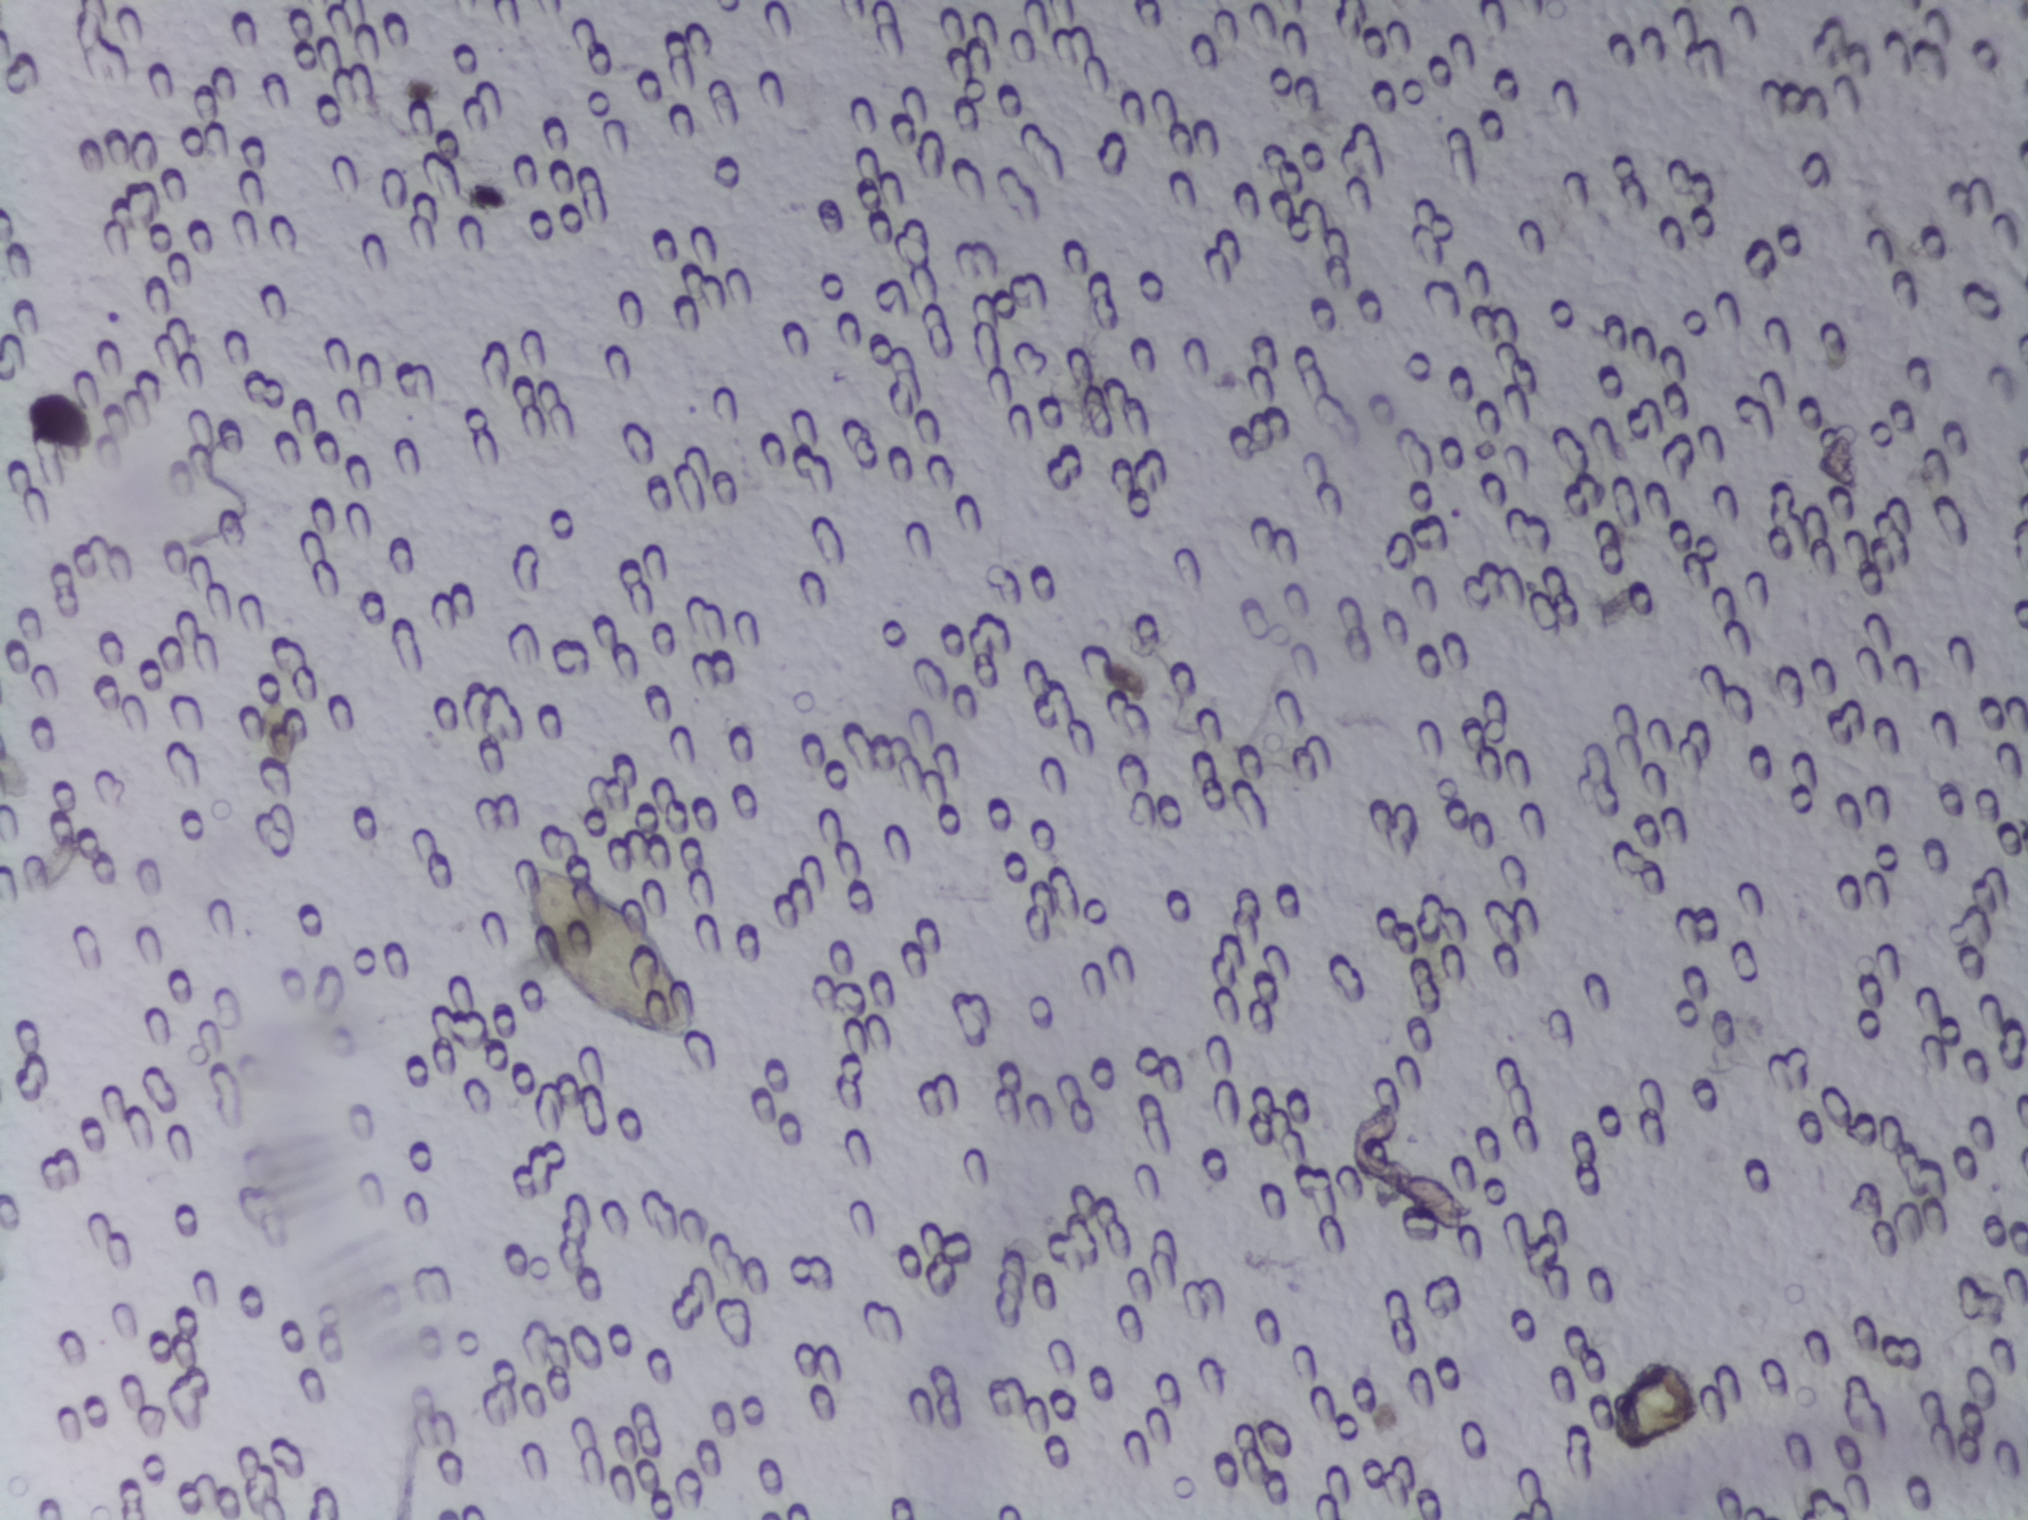
Photograph from an automated digital microscope: urine filter membrane, 4× objective. The image covers about 1.5 × 1.1 mm of the membrane.
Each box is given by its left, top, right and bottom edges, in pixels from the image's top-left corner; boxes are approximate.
One area of this image is outlined as Schistosoma eggs: (left=515, top=847, right=703, bottom=1050). Eggs that touch can end up inside the same outlined area.